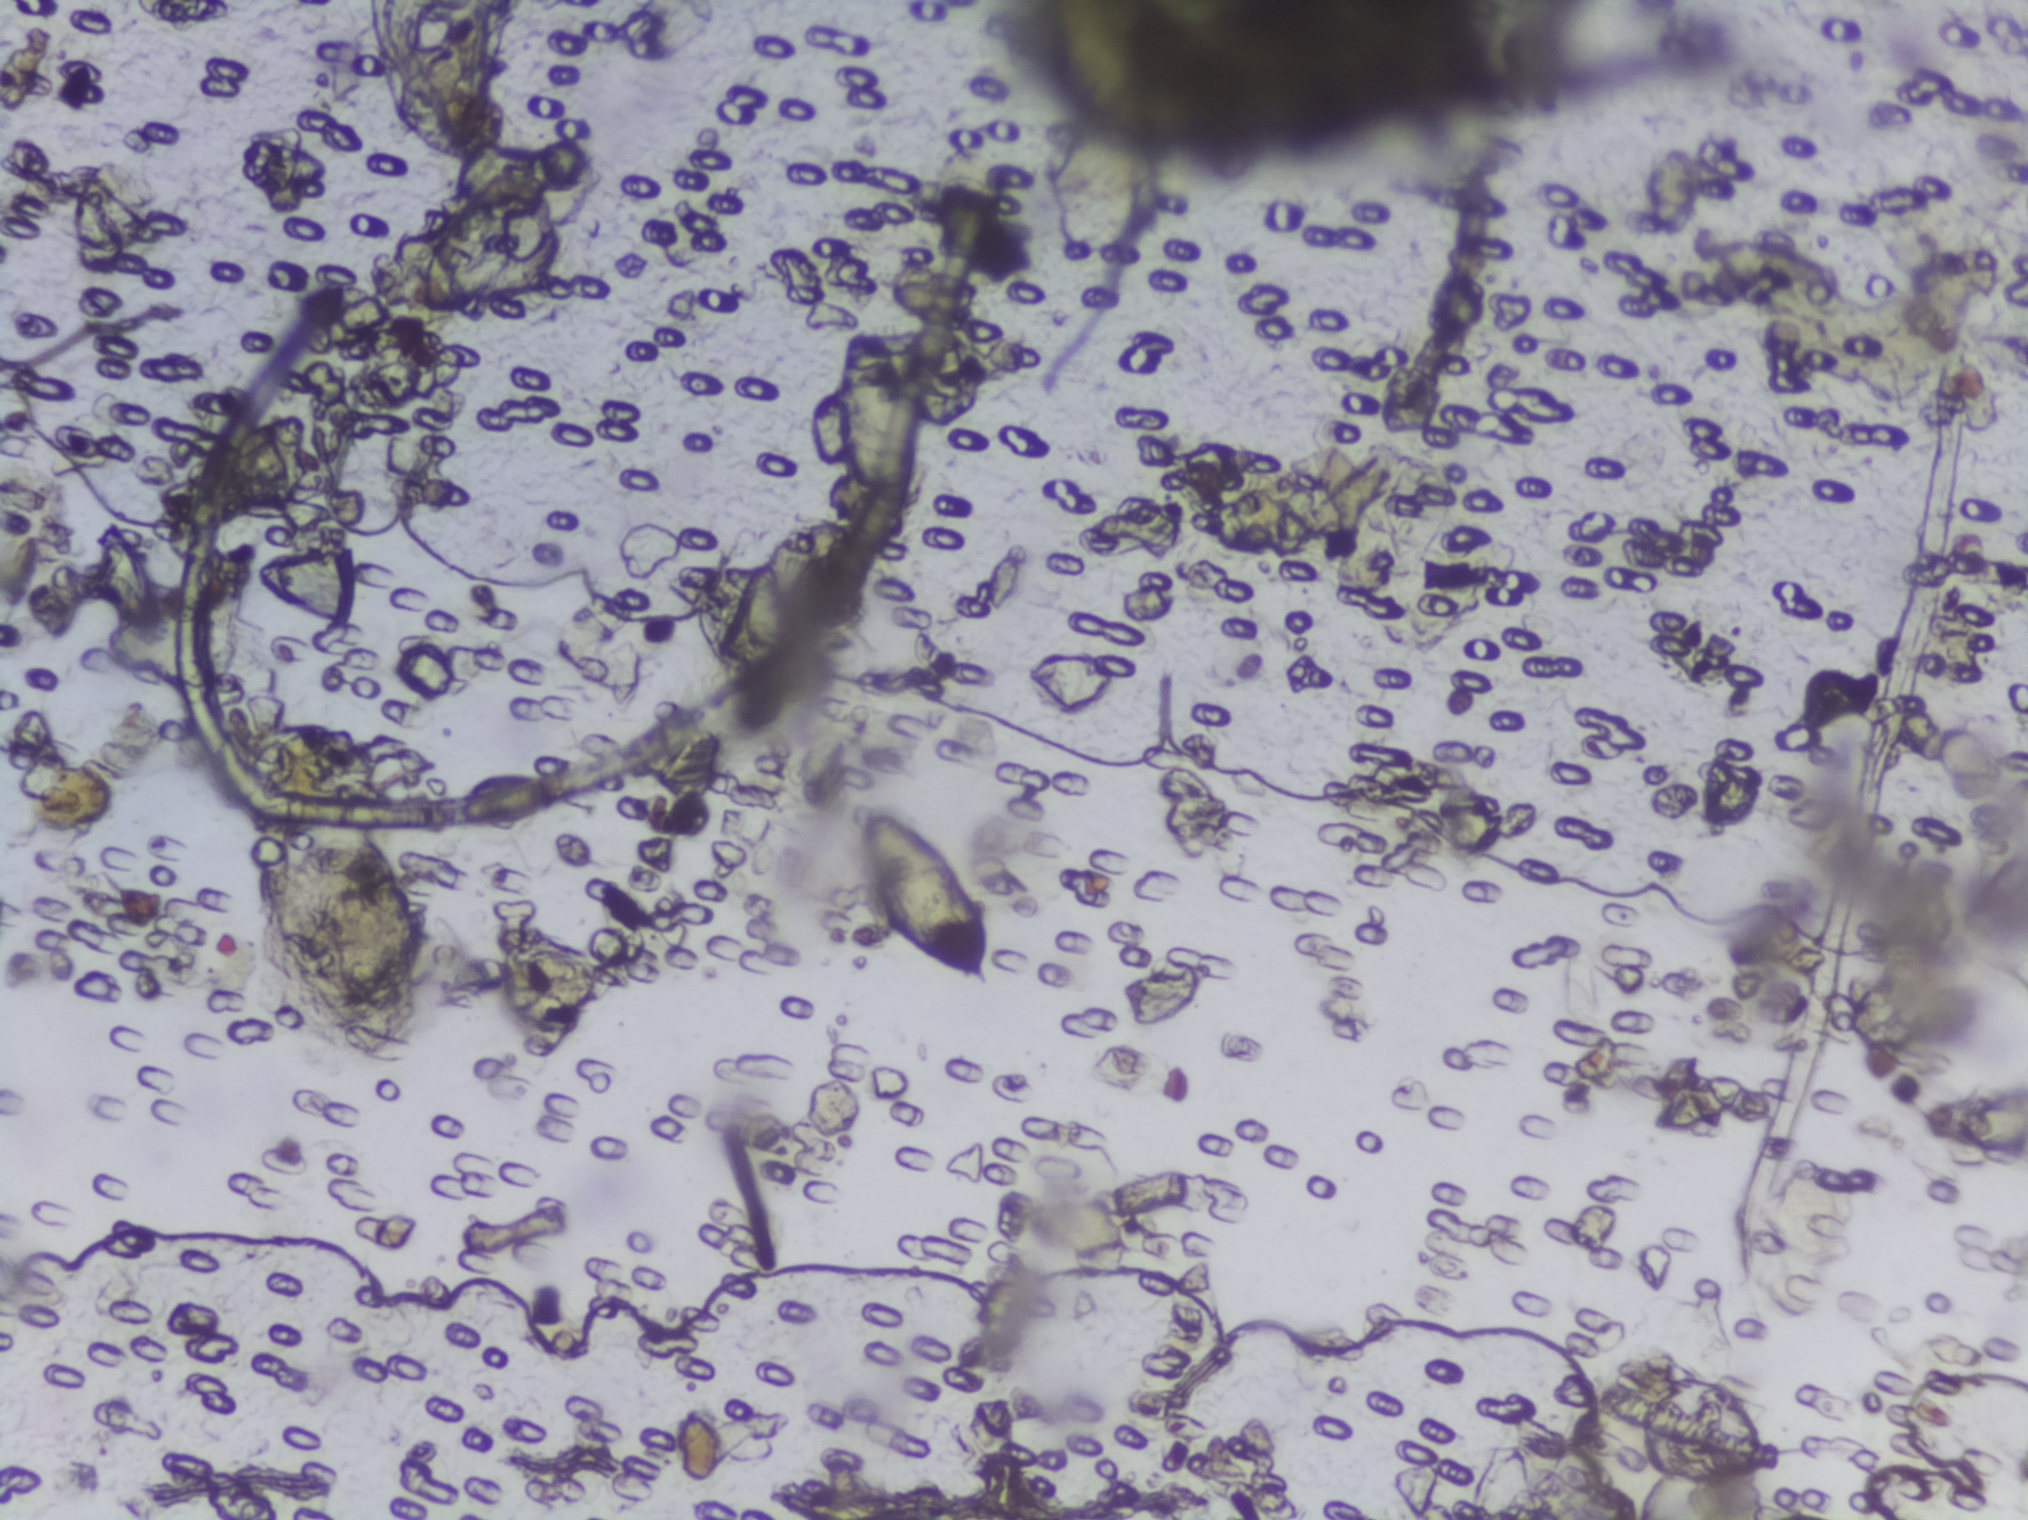
Photograph from an automated digital microscope: urine filter membrane, 4× objective. The image covers about 1.5 × 1.1 mm of the membrane.
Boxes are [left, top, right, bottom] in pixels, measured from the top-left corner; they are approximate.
Schistosoma eggs are outlined in four areas of this image, listed from left to right: [96, 521, 150, 629]; [830, 322, 917, 532]; [856, 810, 989, 988]; [1919, 1081, 2027, 1160] (reaching the right edge of the frame). A single outlined area may contain several eggs.